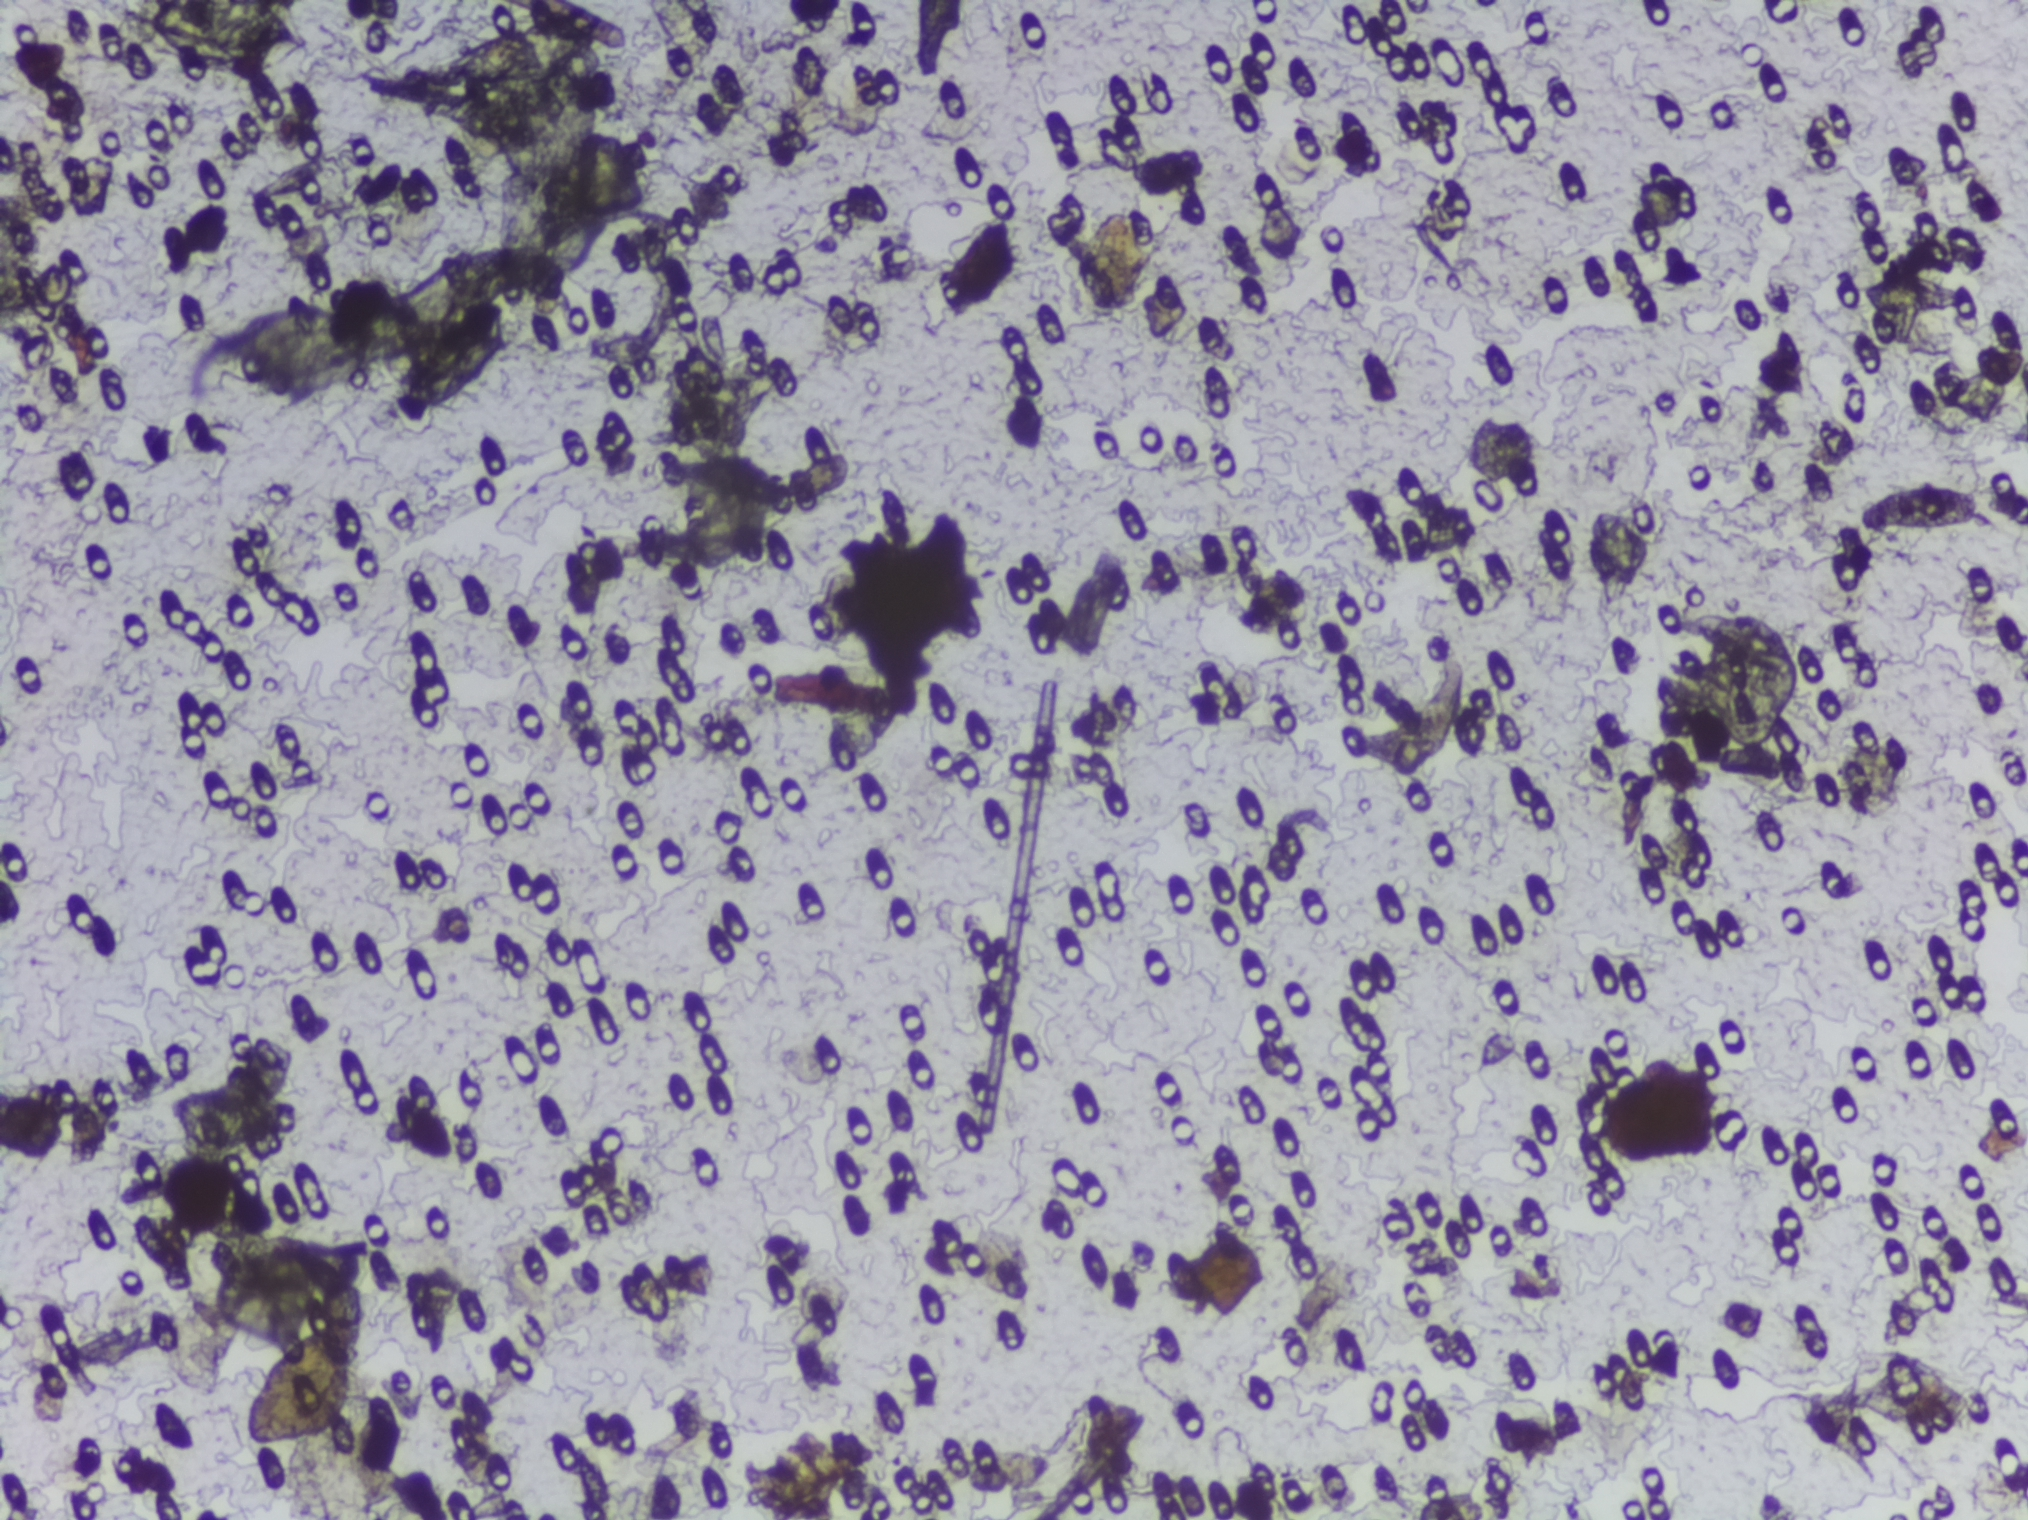
Photomicrograph of a urine filtration membrane, 4× objective. The image covers about 1.5 × 1.1 mm of the membrane.
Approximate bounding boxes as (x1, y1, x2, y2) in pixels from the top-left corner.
Areas outlined as Schistosoma eggs: (128, 0, 307, 82) (reaching the top edge of the frame); (1682, 600, 1814, 751). An outlined area can hold more than one egg.